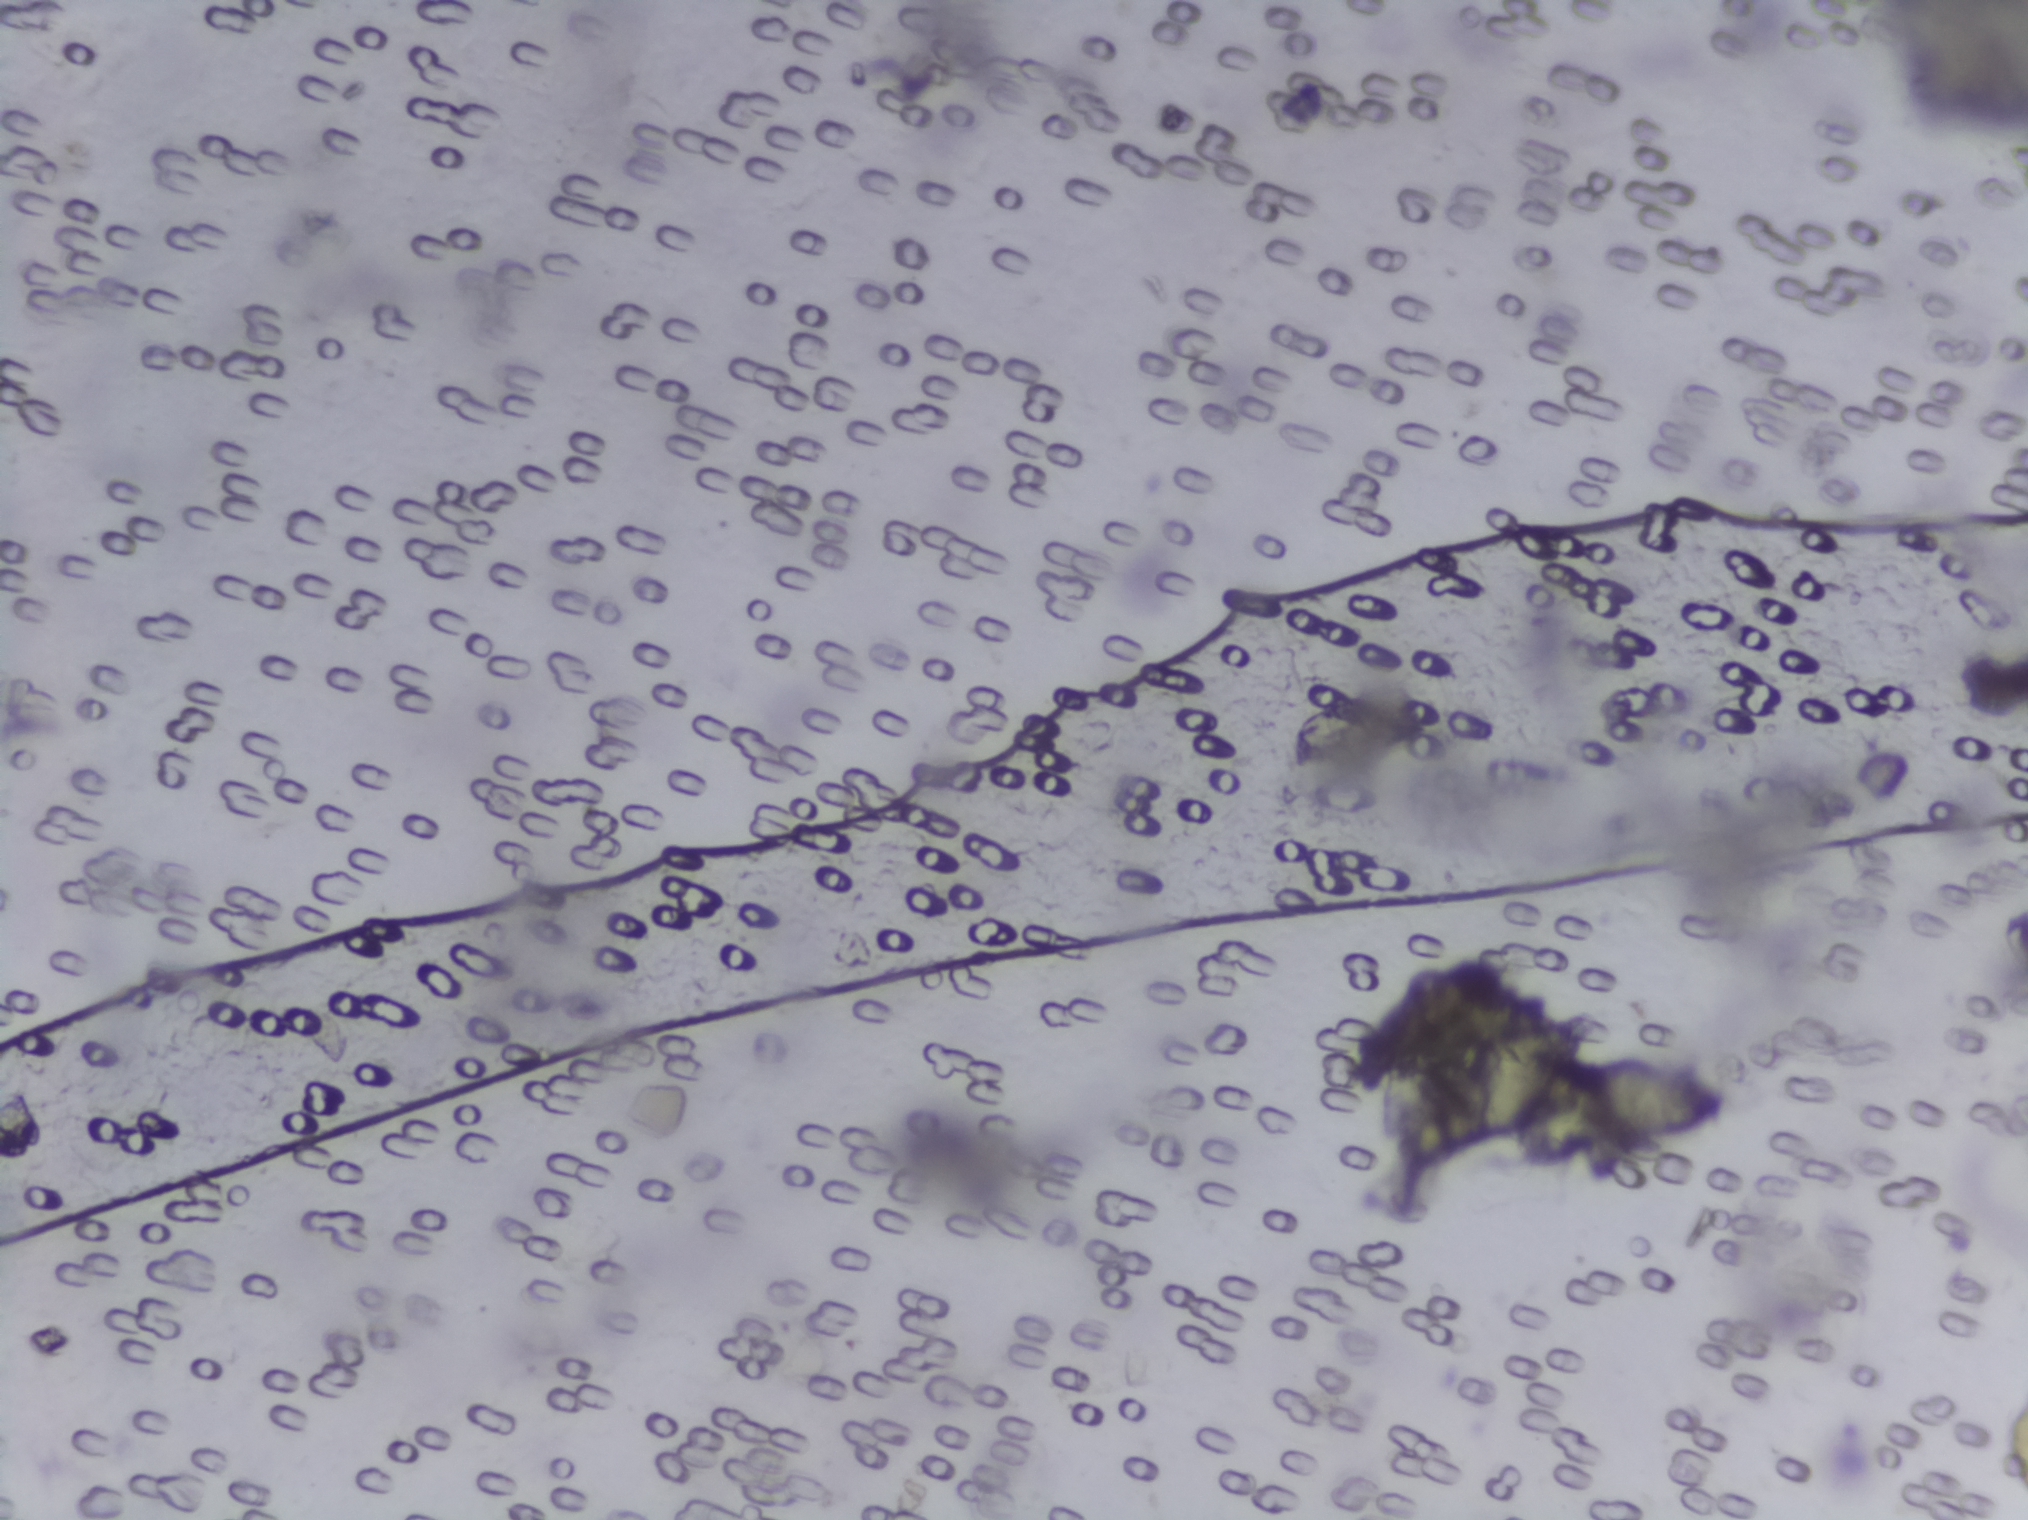
Urine filtration membrane under a 4× objective, photographed by an automated digital microscope.
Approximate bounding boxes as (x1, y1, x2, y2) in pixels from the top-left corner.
Schistosoma egg areas, outlined: (1419, 1014, 1733, 1167). A single outlined area may contain several eggs. Any one outlined egg may, rarely, be S. mansoni rather than S. haematobium.